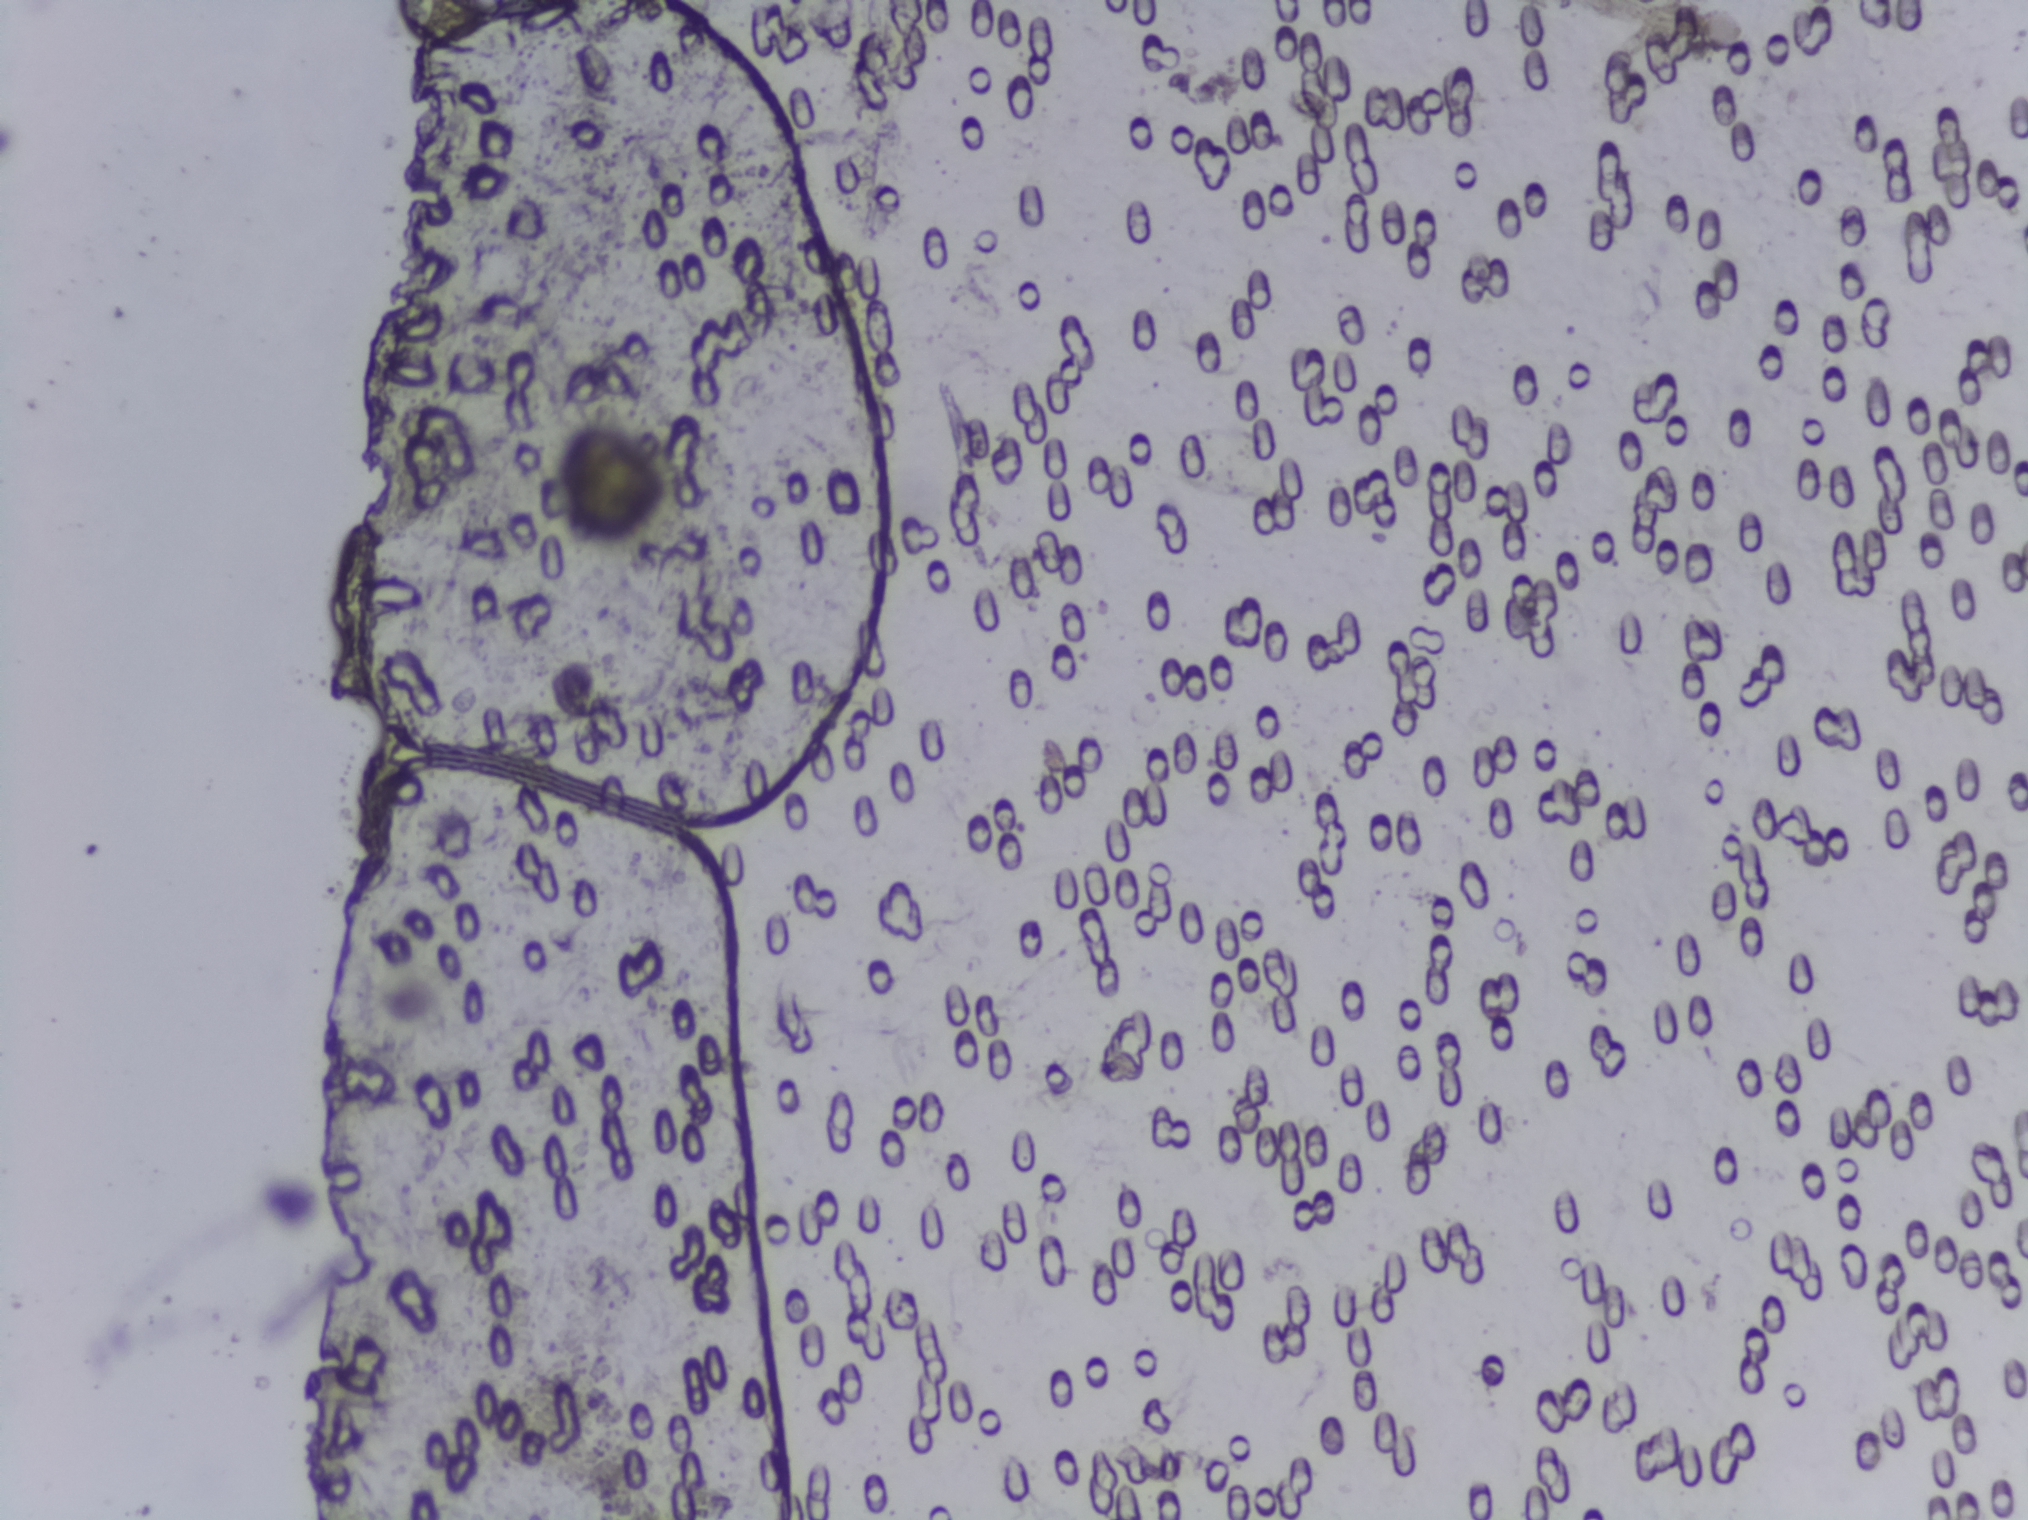
Urine filter membrane photographed through a 4× microscope objective.
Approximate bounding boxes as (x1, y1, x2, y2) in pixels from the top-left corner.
No area of this image was outlined as a Schistosoma egg.